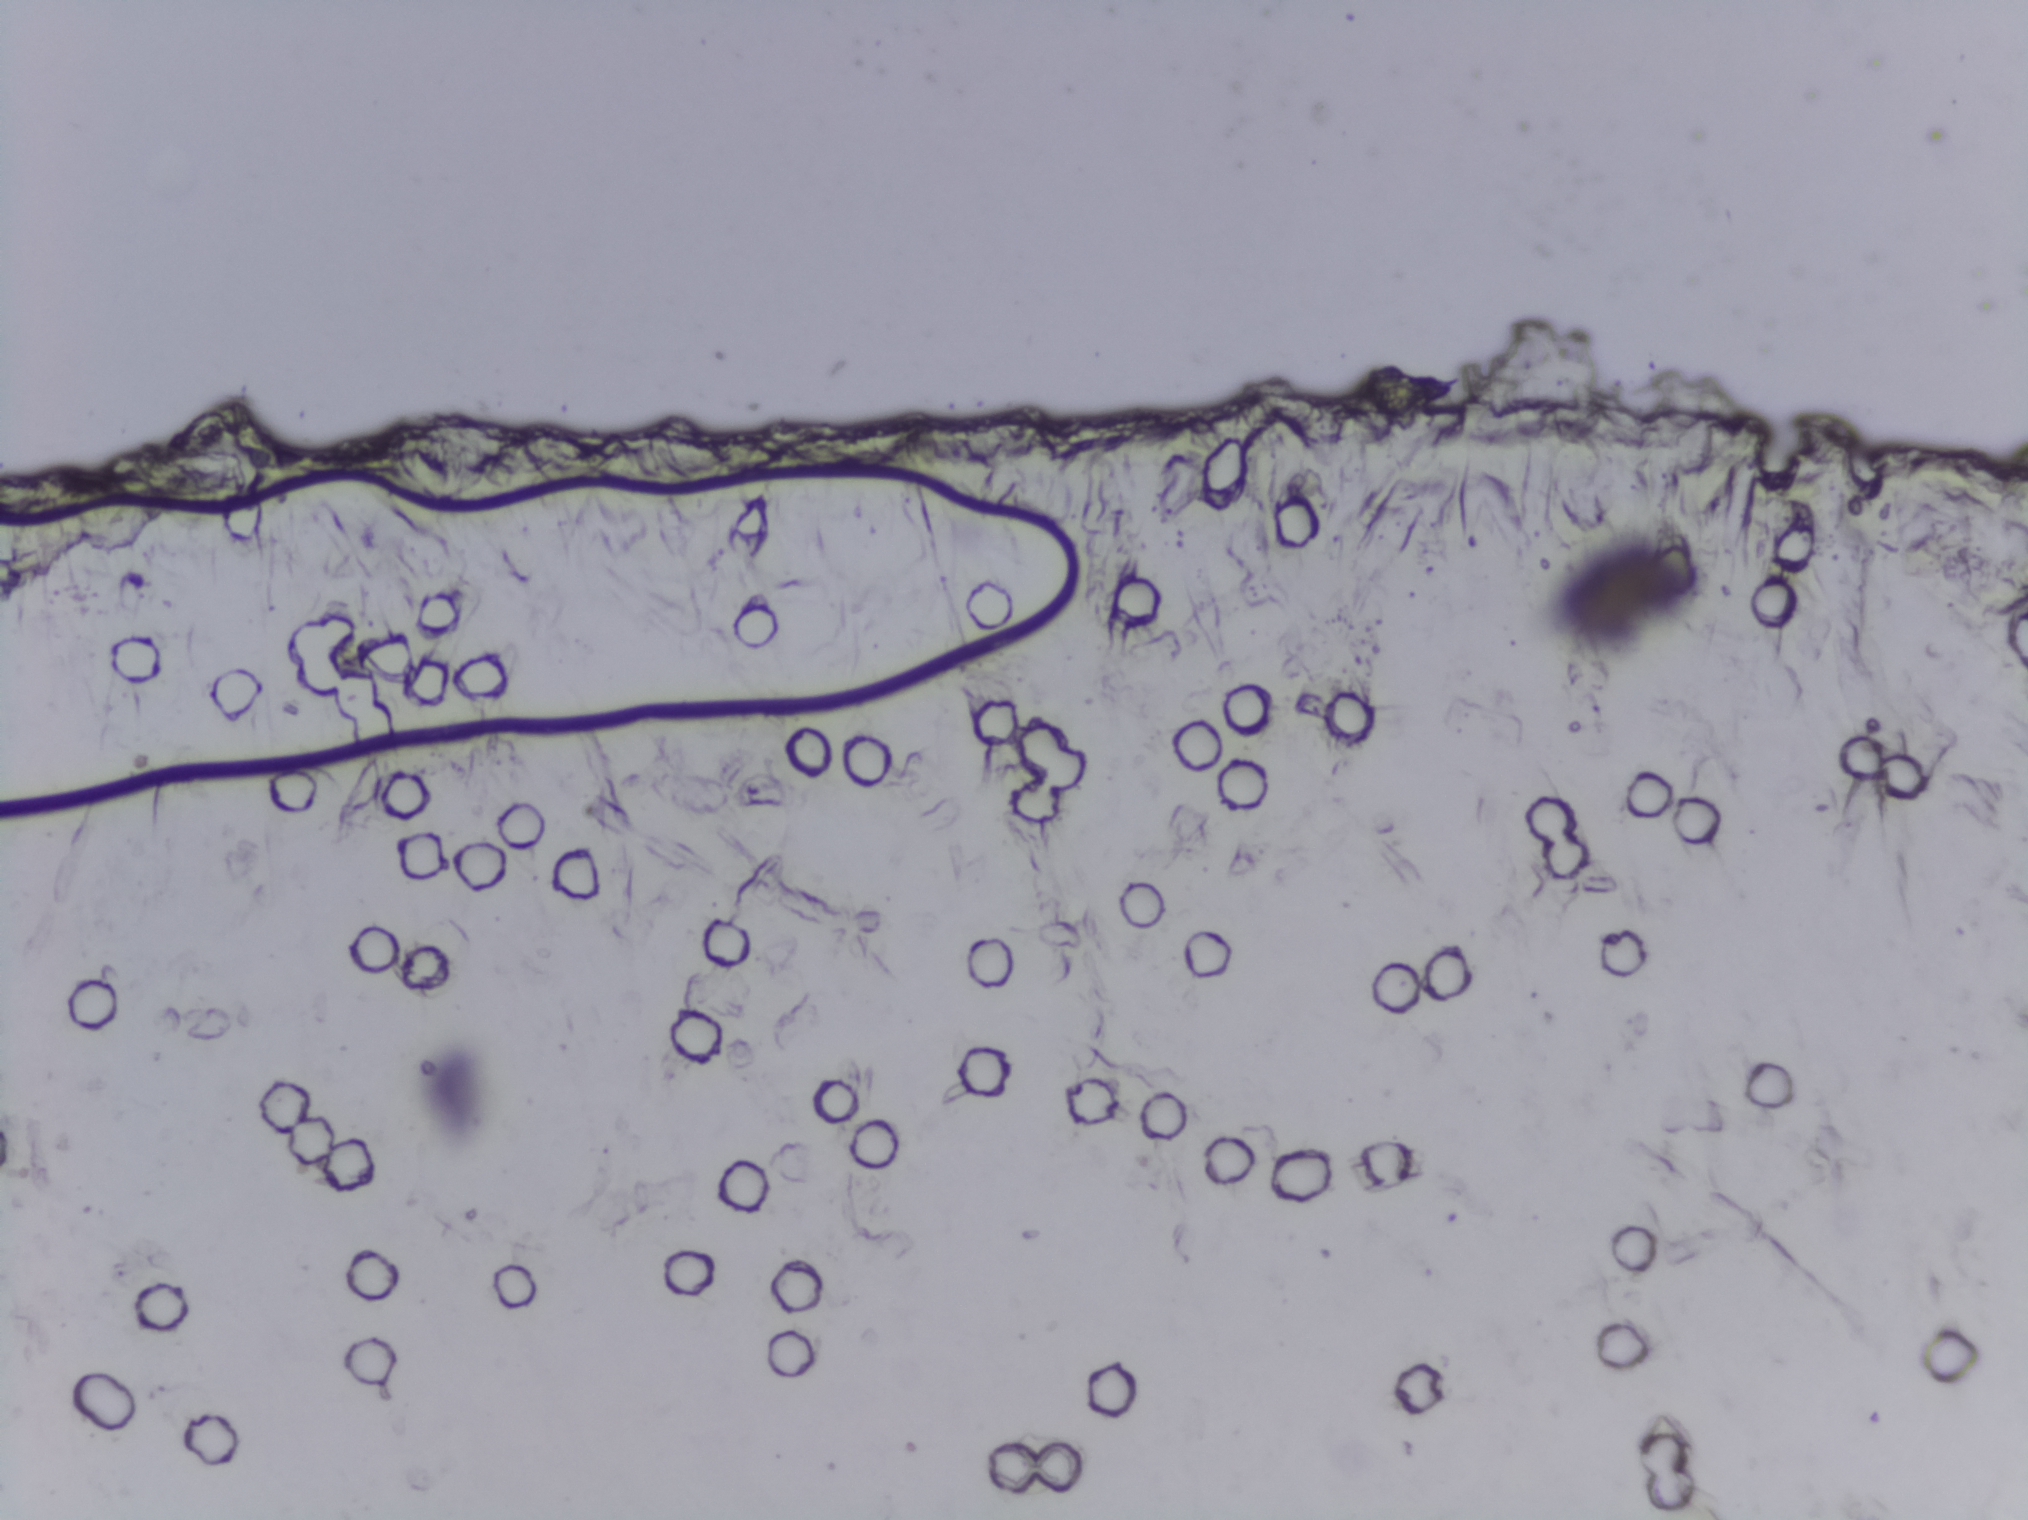
Microscope photograph (4× objective) of a membrane that a urine sample was filtered through.
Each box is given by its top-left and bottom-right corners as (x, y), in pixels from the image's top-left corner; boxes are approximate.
No area of this image was outlined as a Schistosoma egg.